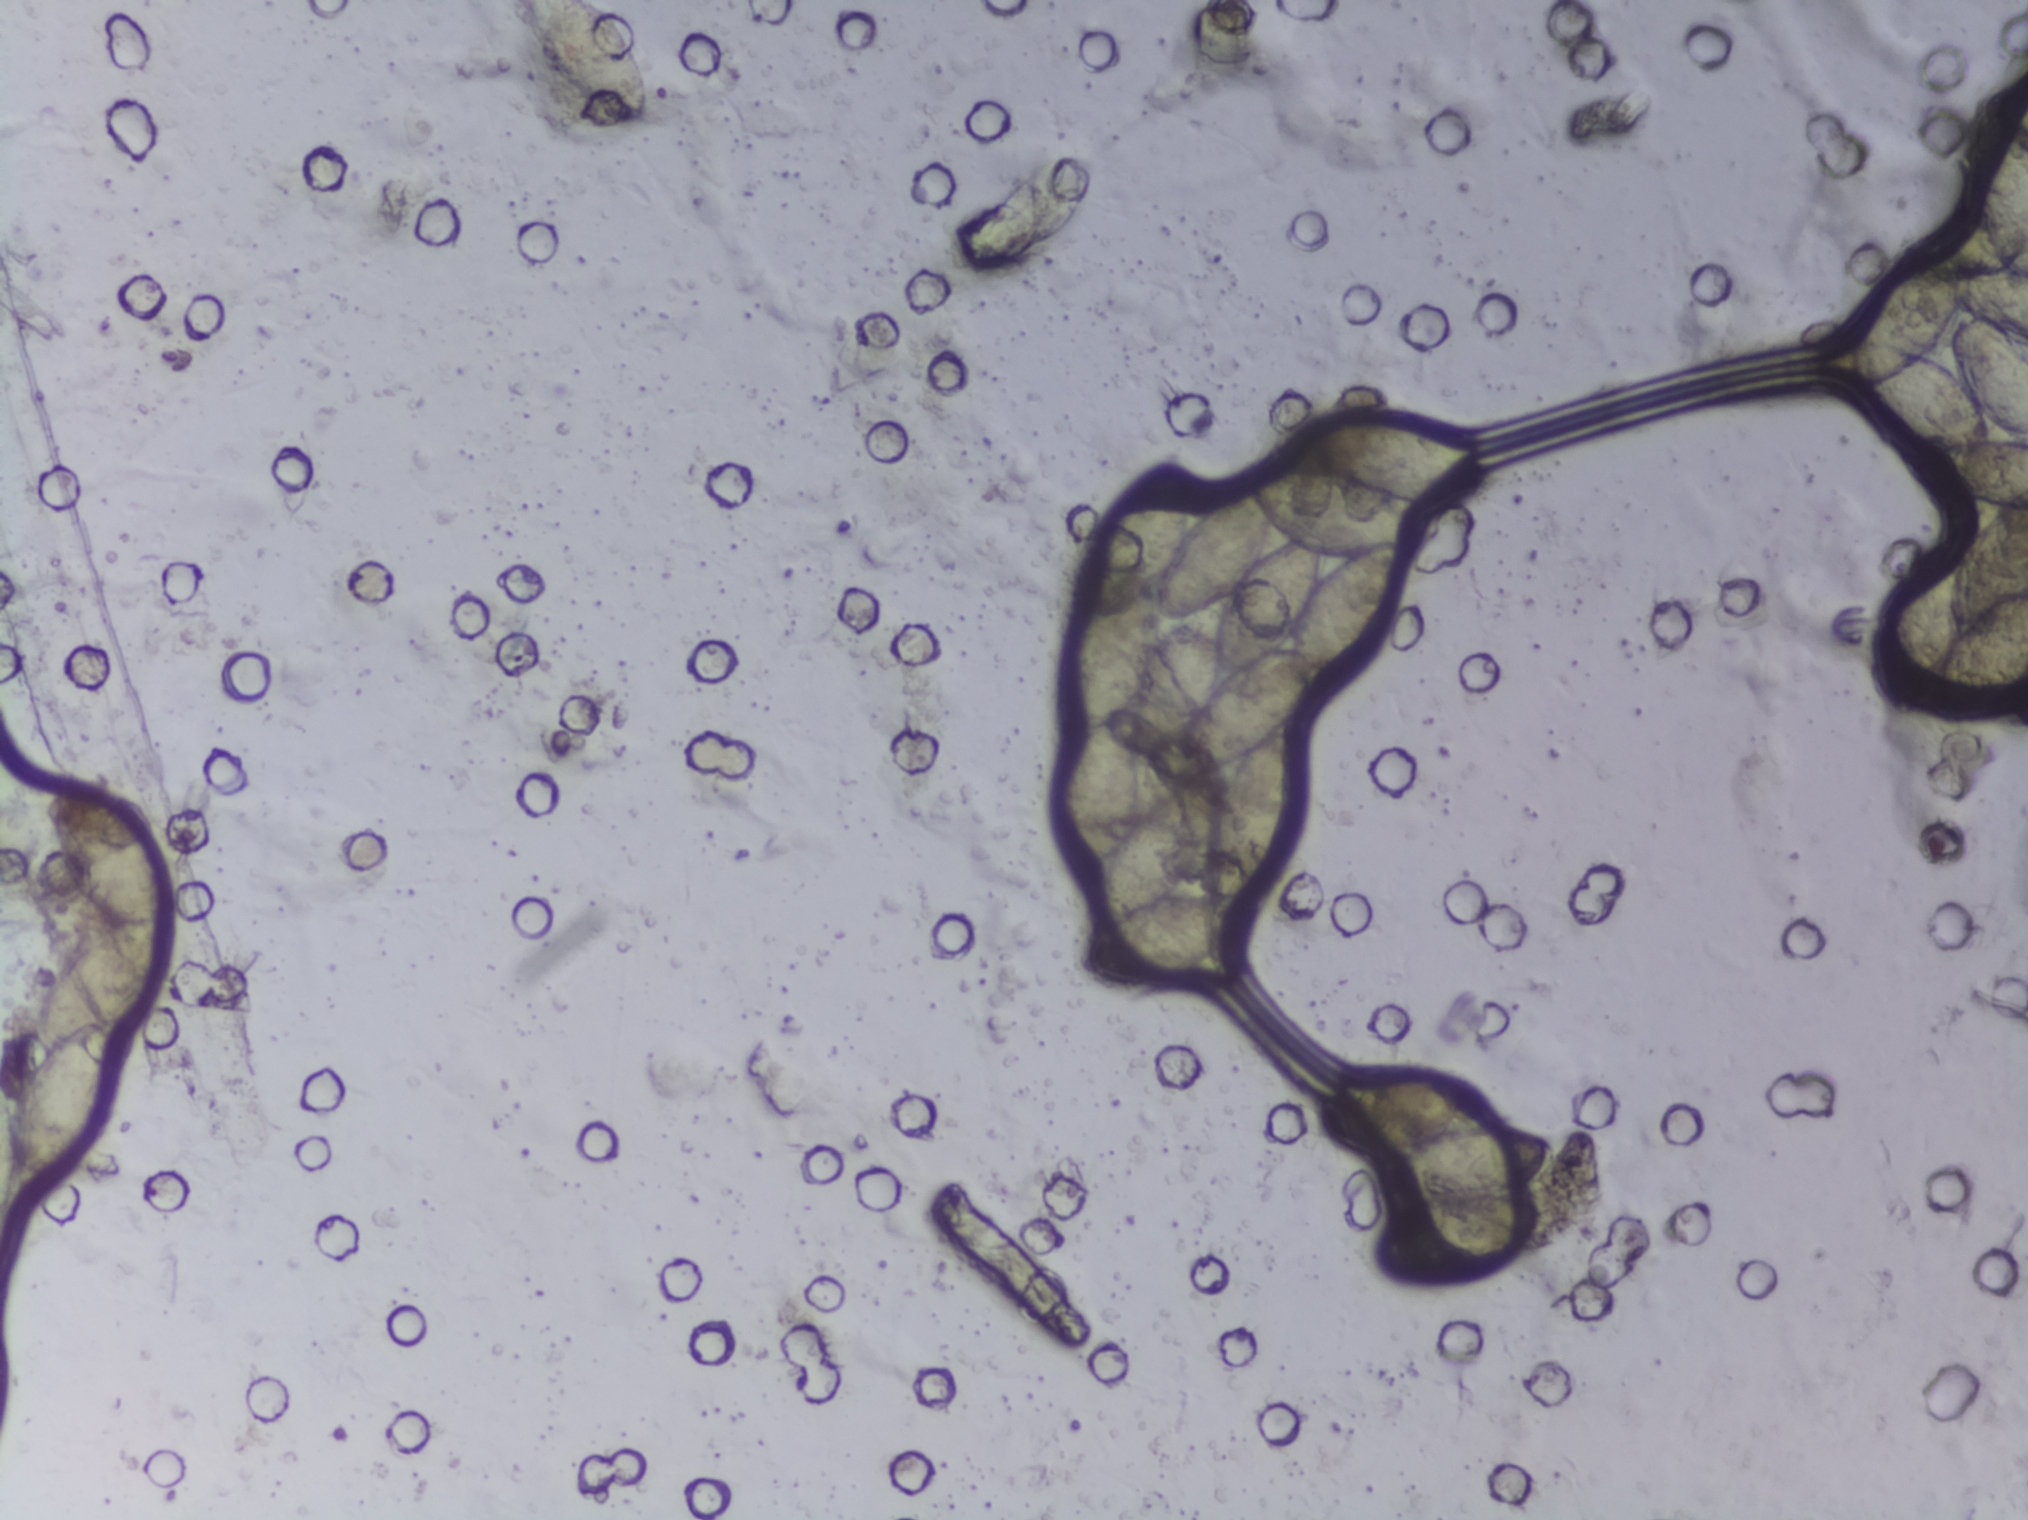
Photomicrograph of a urine filtration membrane, 4× objective.
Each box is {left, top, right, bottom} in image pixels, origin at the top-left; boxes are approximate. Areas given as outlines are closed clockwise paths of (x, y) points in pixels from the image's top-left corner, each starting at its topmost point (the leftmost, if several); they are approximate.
Outlined Schistosoma egg areas, left to right:
1. box {7, 776, 181, 1196}
2. box {502, 0, 648, 134} (reaching the top edge of the frame)
3. outline (1349, 404), (1407, 409), (1445, 422), (1503, 472), (1504, 483), (1477, 501), (1427, 512), (1438, 521), (1426, 539), (1402, 551), (1408, 596), (1388, 643), (1356, 676), (1317, 684), (1316, 699), (1301, 716), (1310, 737), (1310, 816), (1296, 867), (1280, 891), (1229, 947), (1177, 984), (1148, 994), (1084, 986), (1071, 969), (1072, 948), (1097, 925), (1098, 895), (1111, 864), (1088, 879), (1074, 878), (1056, 860), (1047, 816), (1072, 744), (1057, 713), (1056, 673), (1086, 615), (1079, 606), (1081, 578), (1114, 499), (1181, 441), (1189, 524), (1238, 479), (1243, 465), (1311, 464), (1290, 431), (1319, 412) (eggs clustered together)
4. box {1314, 1063, 1557, 1289}
5. outline (1994, 86), (2009, 91), (2027, 118), (2027, 339), (2012, 340), (2027, 345), (2027, 681), (2007, 709), (1983, 725), (1966, 725), (1931, 717), (1923, 705), (1888, 711), (1874, 693), (1872, 658), (1905, 584), (1938, 559), (1942, 545), (1957, 544), (1985, 507), (1923, 478), (1912, 469), (1916, 451), (1894, 443), (1836, 397), (1819, 371), (1813, 341), (1851, 336), (1901, 251), (1977, 202), (1975, 109), (1984, 90) (eggs clustered together; reaching the right edge of the frame)
An outlined area can hold more than one egg. Any one outlined egg may, rarely, be S. mansoni rather than S. haematobium.